Microscope photograph (4× objective) of a membrane that a urine sample was filtered through.
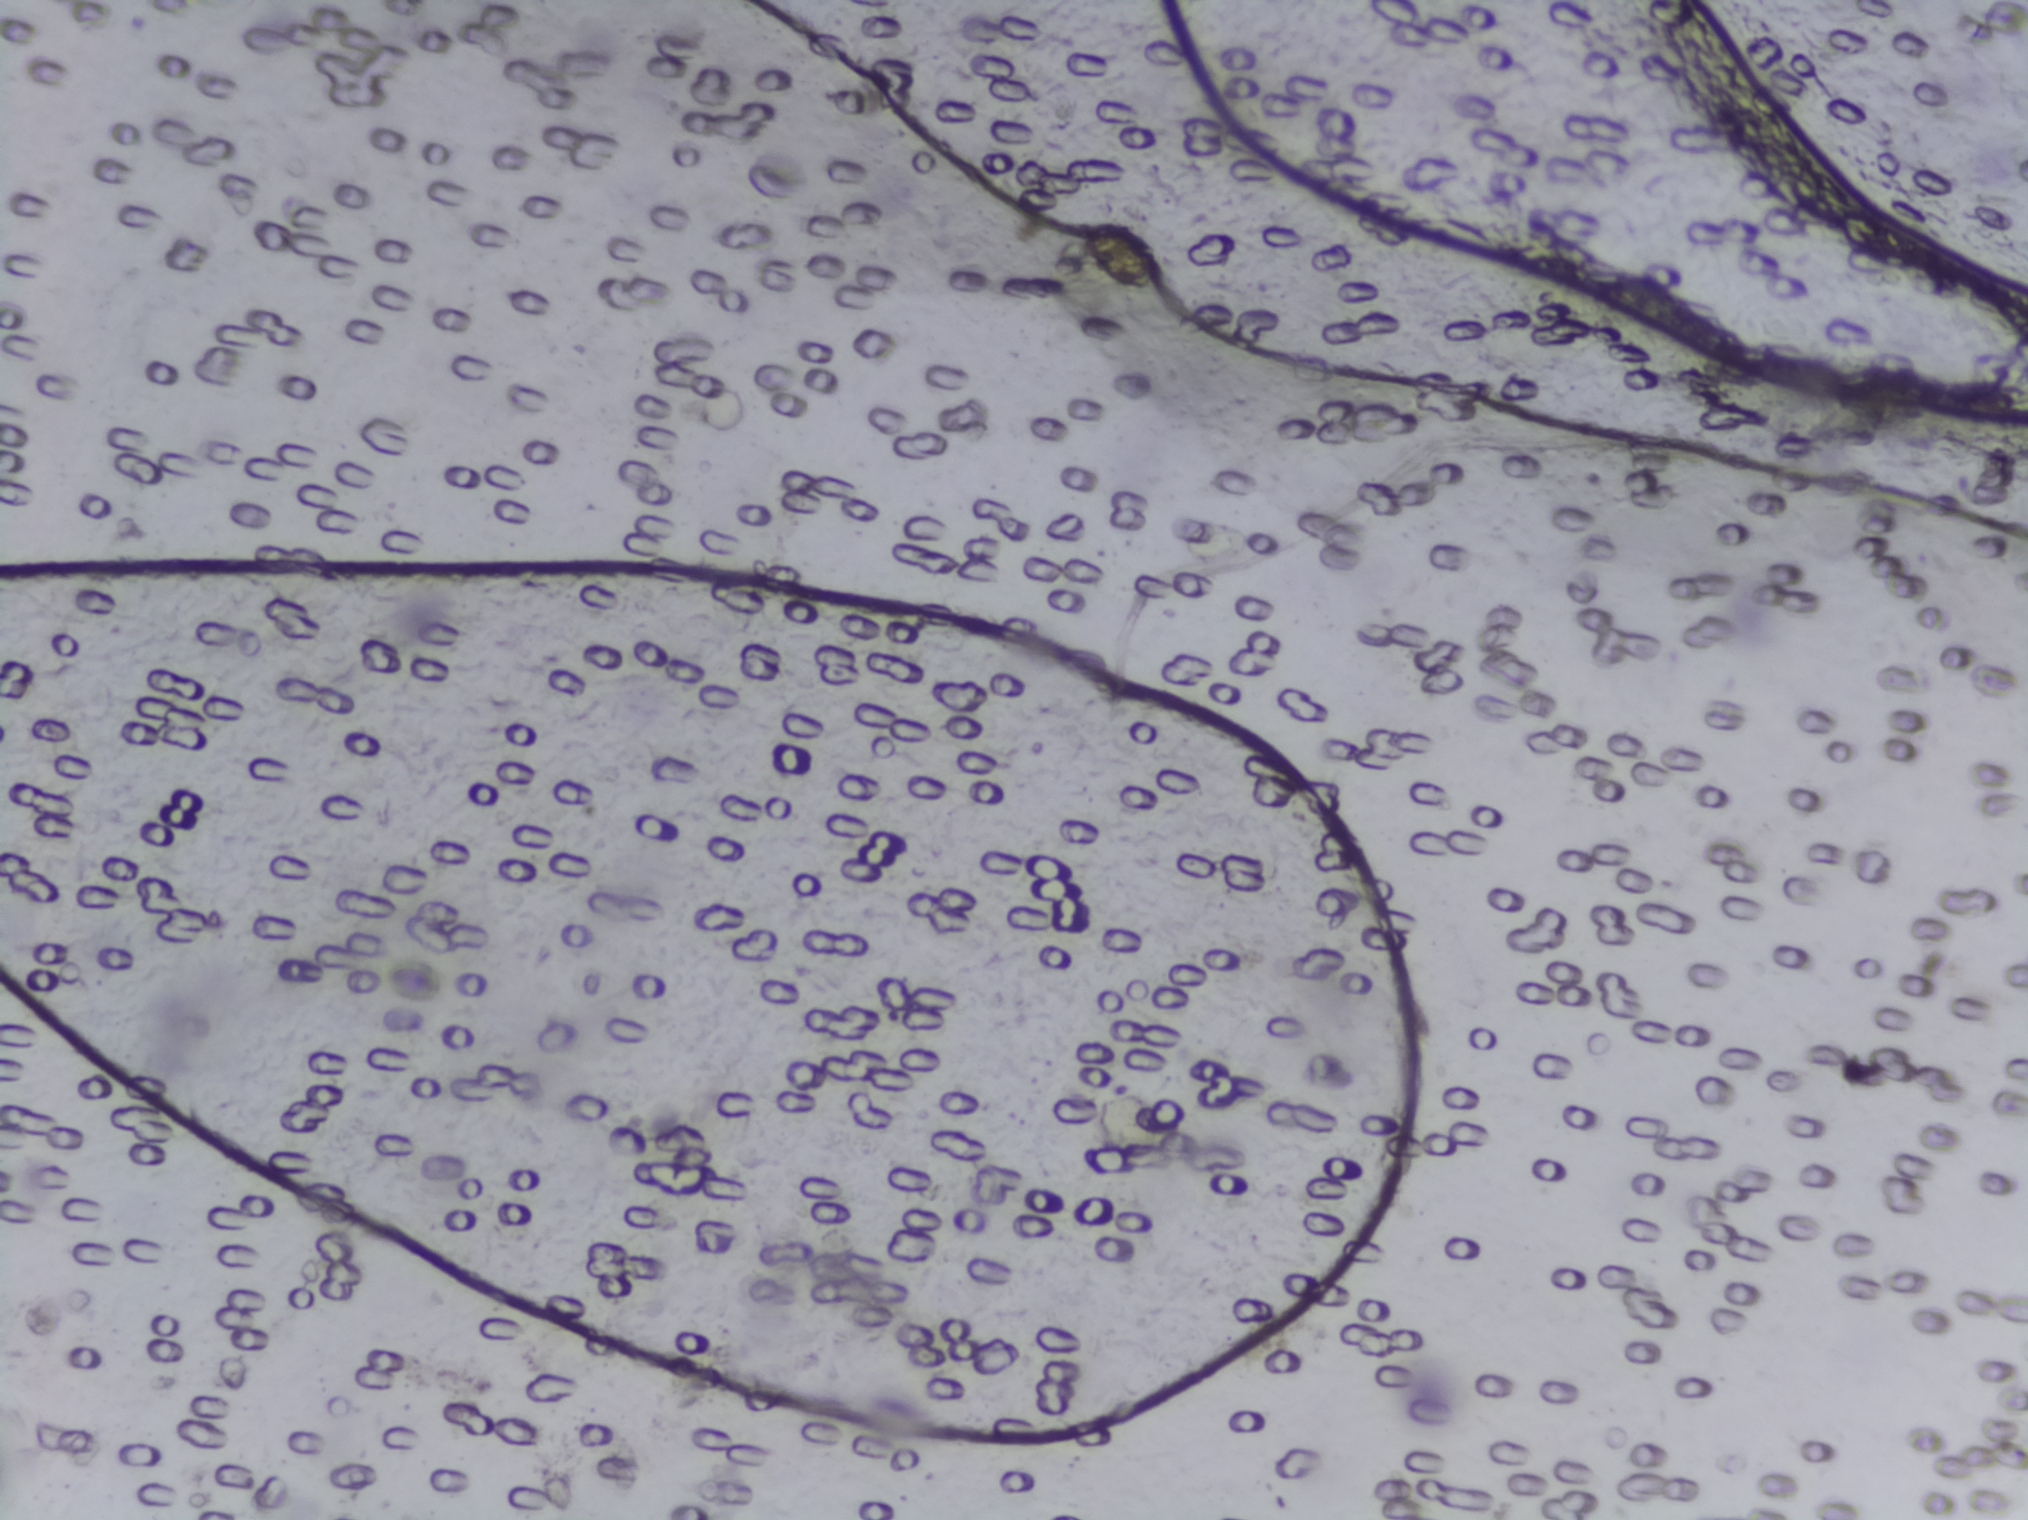
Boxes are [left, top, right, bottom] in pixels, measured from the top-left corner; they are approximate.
No area of this image was outlined as a Schistosoma egg.